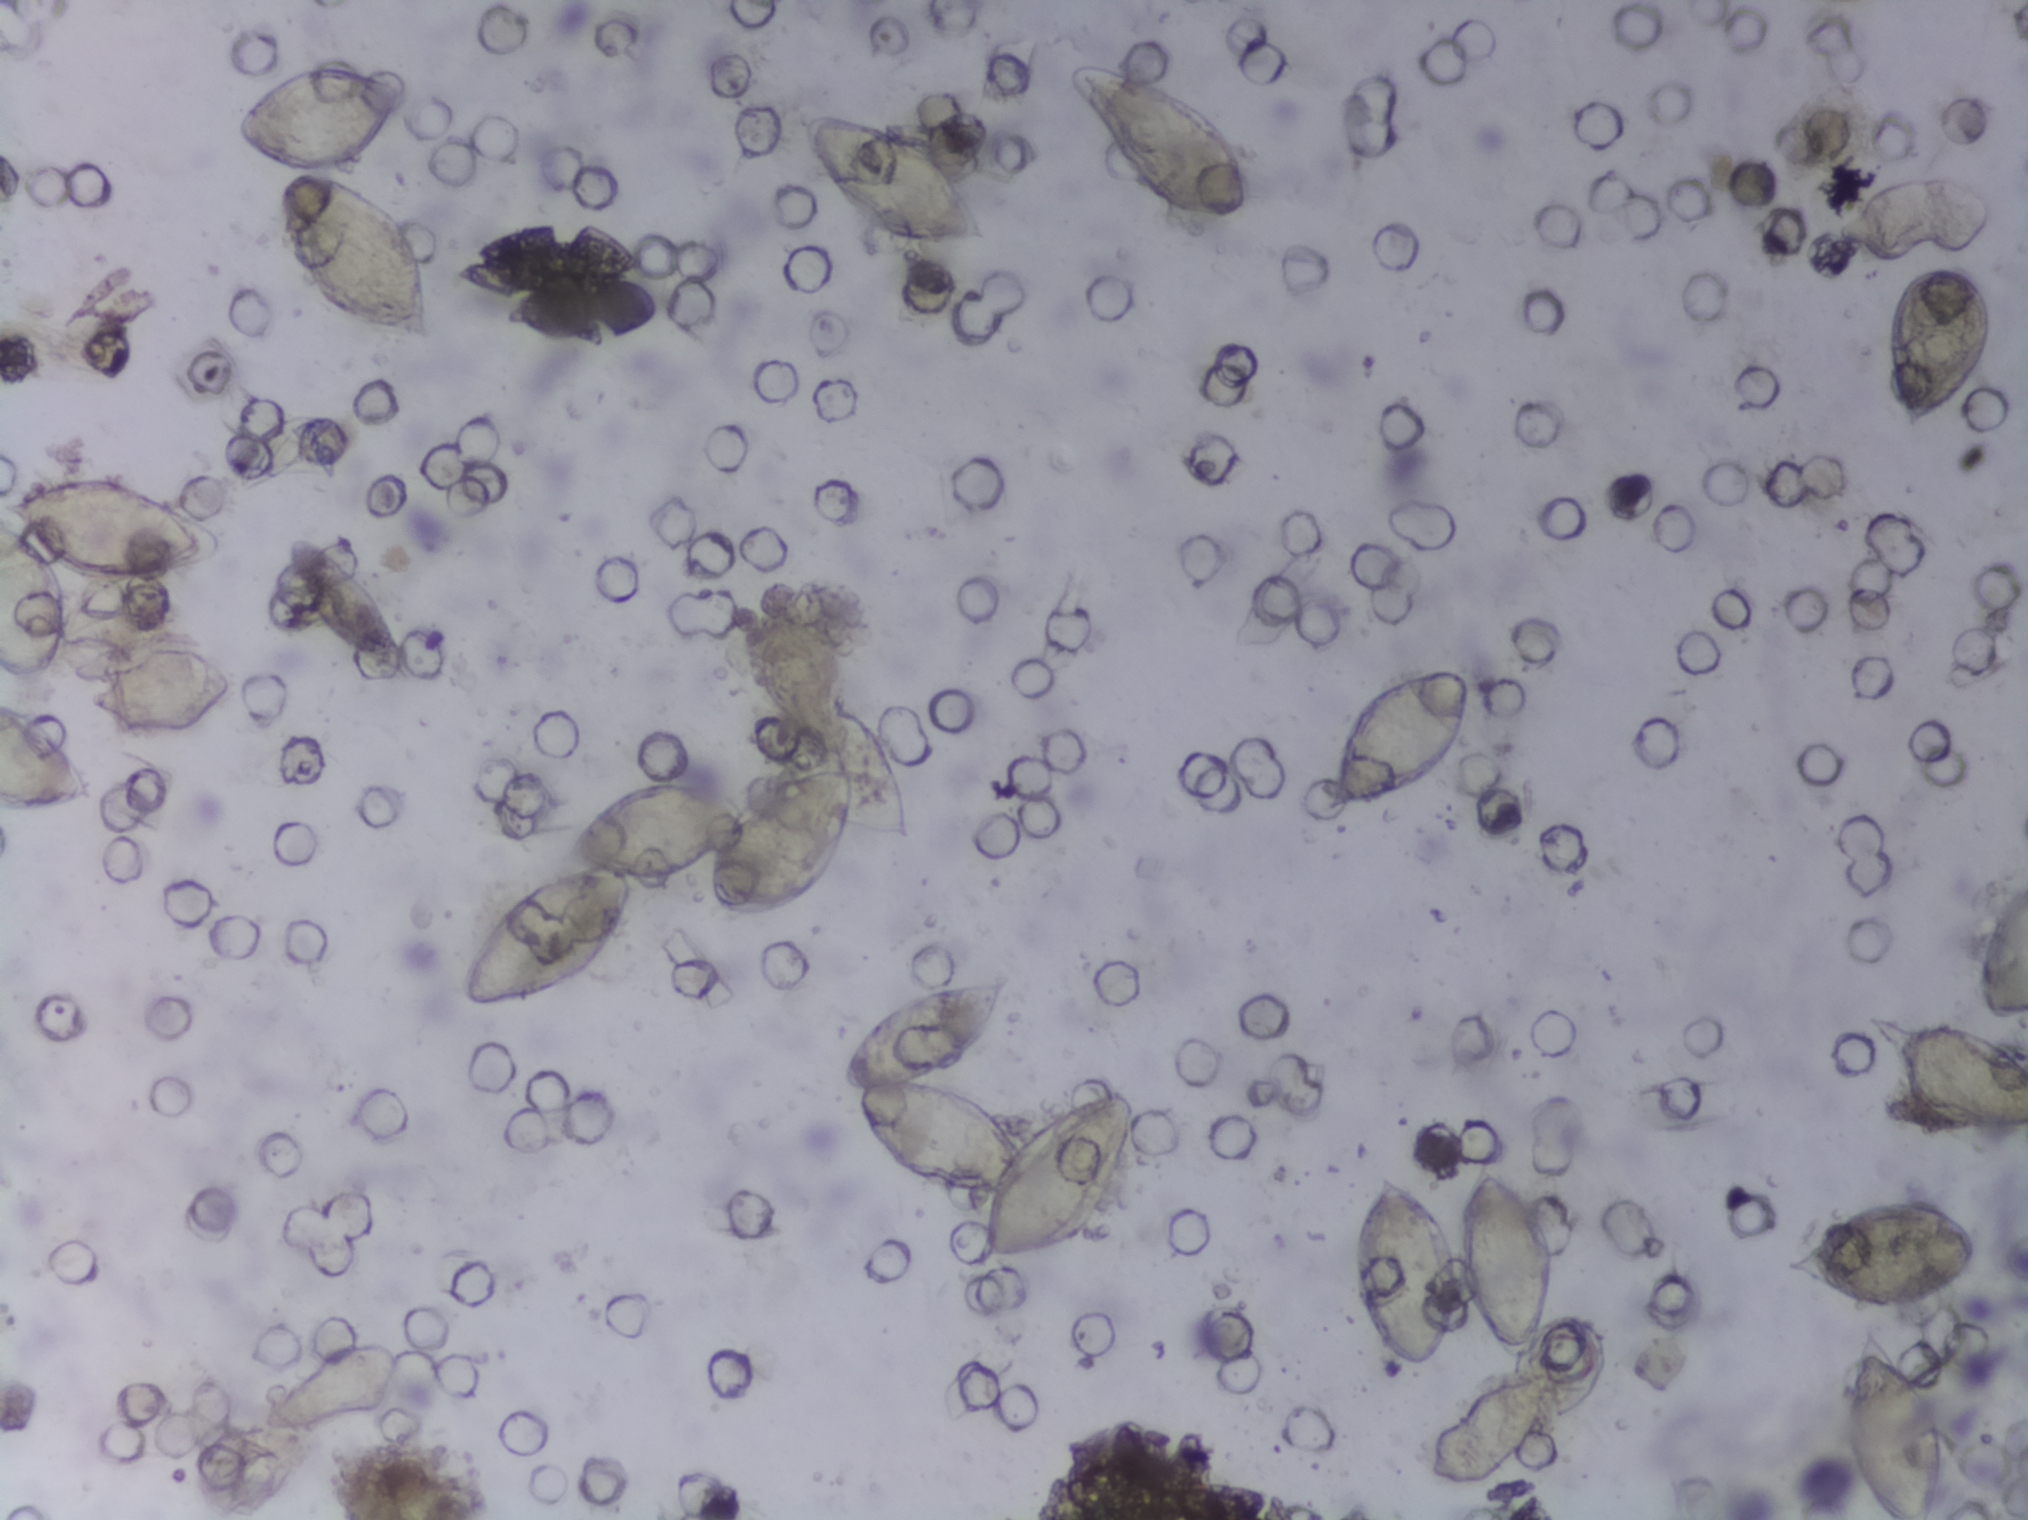
Urine filter membrane photographed through a 4× microscope objective.
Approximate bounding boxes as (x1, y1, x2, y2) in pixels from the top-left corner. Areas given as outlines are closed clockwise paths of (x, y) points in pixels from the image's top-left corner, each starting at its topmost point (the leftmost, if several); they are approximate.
Areas outlined as Schistosoma eggs, left to right:
1. box (0, 475, 225, 692) (reaching the left edge of the frame)
2. box (0, 695, 93, 818) (reaching the left edge of the frame)
3. box (86, 646, 238, 737)
4. box (231, 62, 438, 347)
5. box (259, 1345, 397, 1429)
6. box (286, 534, 408, 678)
7. box (458, 222, 665, 347)
8. outline (773, 604), (810, 621), (836, 647), (848, 707), (895, 755), (910, 839), (896, 843), (851, 829), (821, 885), (799, 904), (765, 916), (736, 917), (715, 909), (703, 870), (636, 883), (631, 916), (584, 978), (499, 1008), (463, 1007), (461, 967), (521, 890), (567, 869), (560, 866), (560, 851), (598, 801), (622, 787), (668, 779), (703, 782), (740, 798), (750, 786), (780, 777), (771, 755), (778, 712), (756, 678), (760, 635) (eggs clustered together)
9. box (800, 106, 992, 247)
10. box (839, 973, 1135, 1265)
11. box (1068, 58, 1253, 220)
12. box (1323, 669, 1471, 815)
13. box (1349, 1152, 1555, 1373)
14. box (1412, 1372, 1550, 1486)
15. box (1779, 1195, 1978, 1314)
16. box (1833, 1329, 1945, 1519) (reaching the bottom edge of the frame)
17. box (1836, 176, 1991, 266)
18. box (1857, 1013, 2027, 1136) (reaching the right edge of the frame)
19. box (1885, 263, 1991, 430)
20. box (1976, 878, 2027, 1020) (reaching the right edge of the frame)
A single outlined area may contain several eggs.